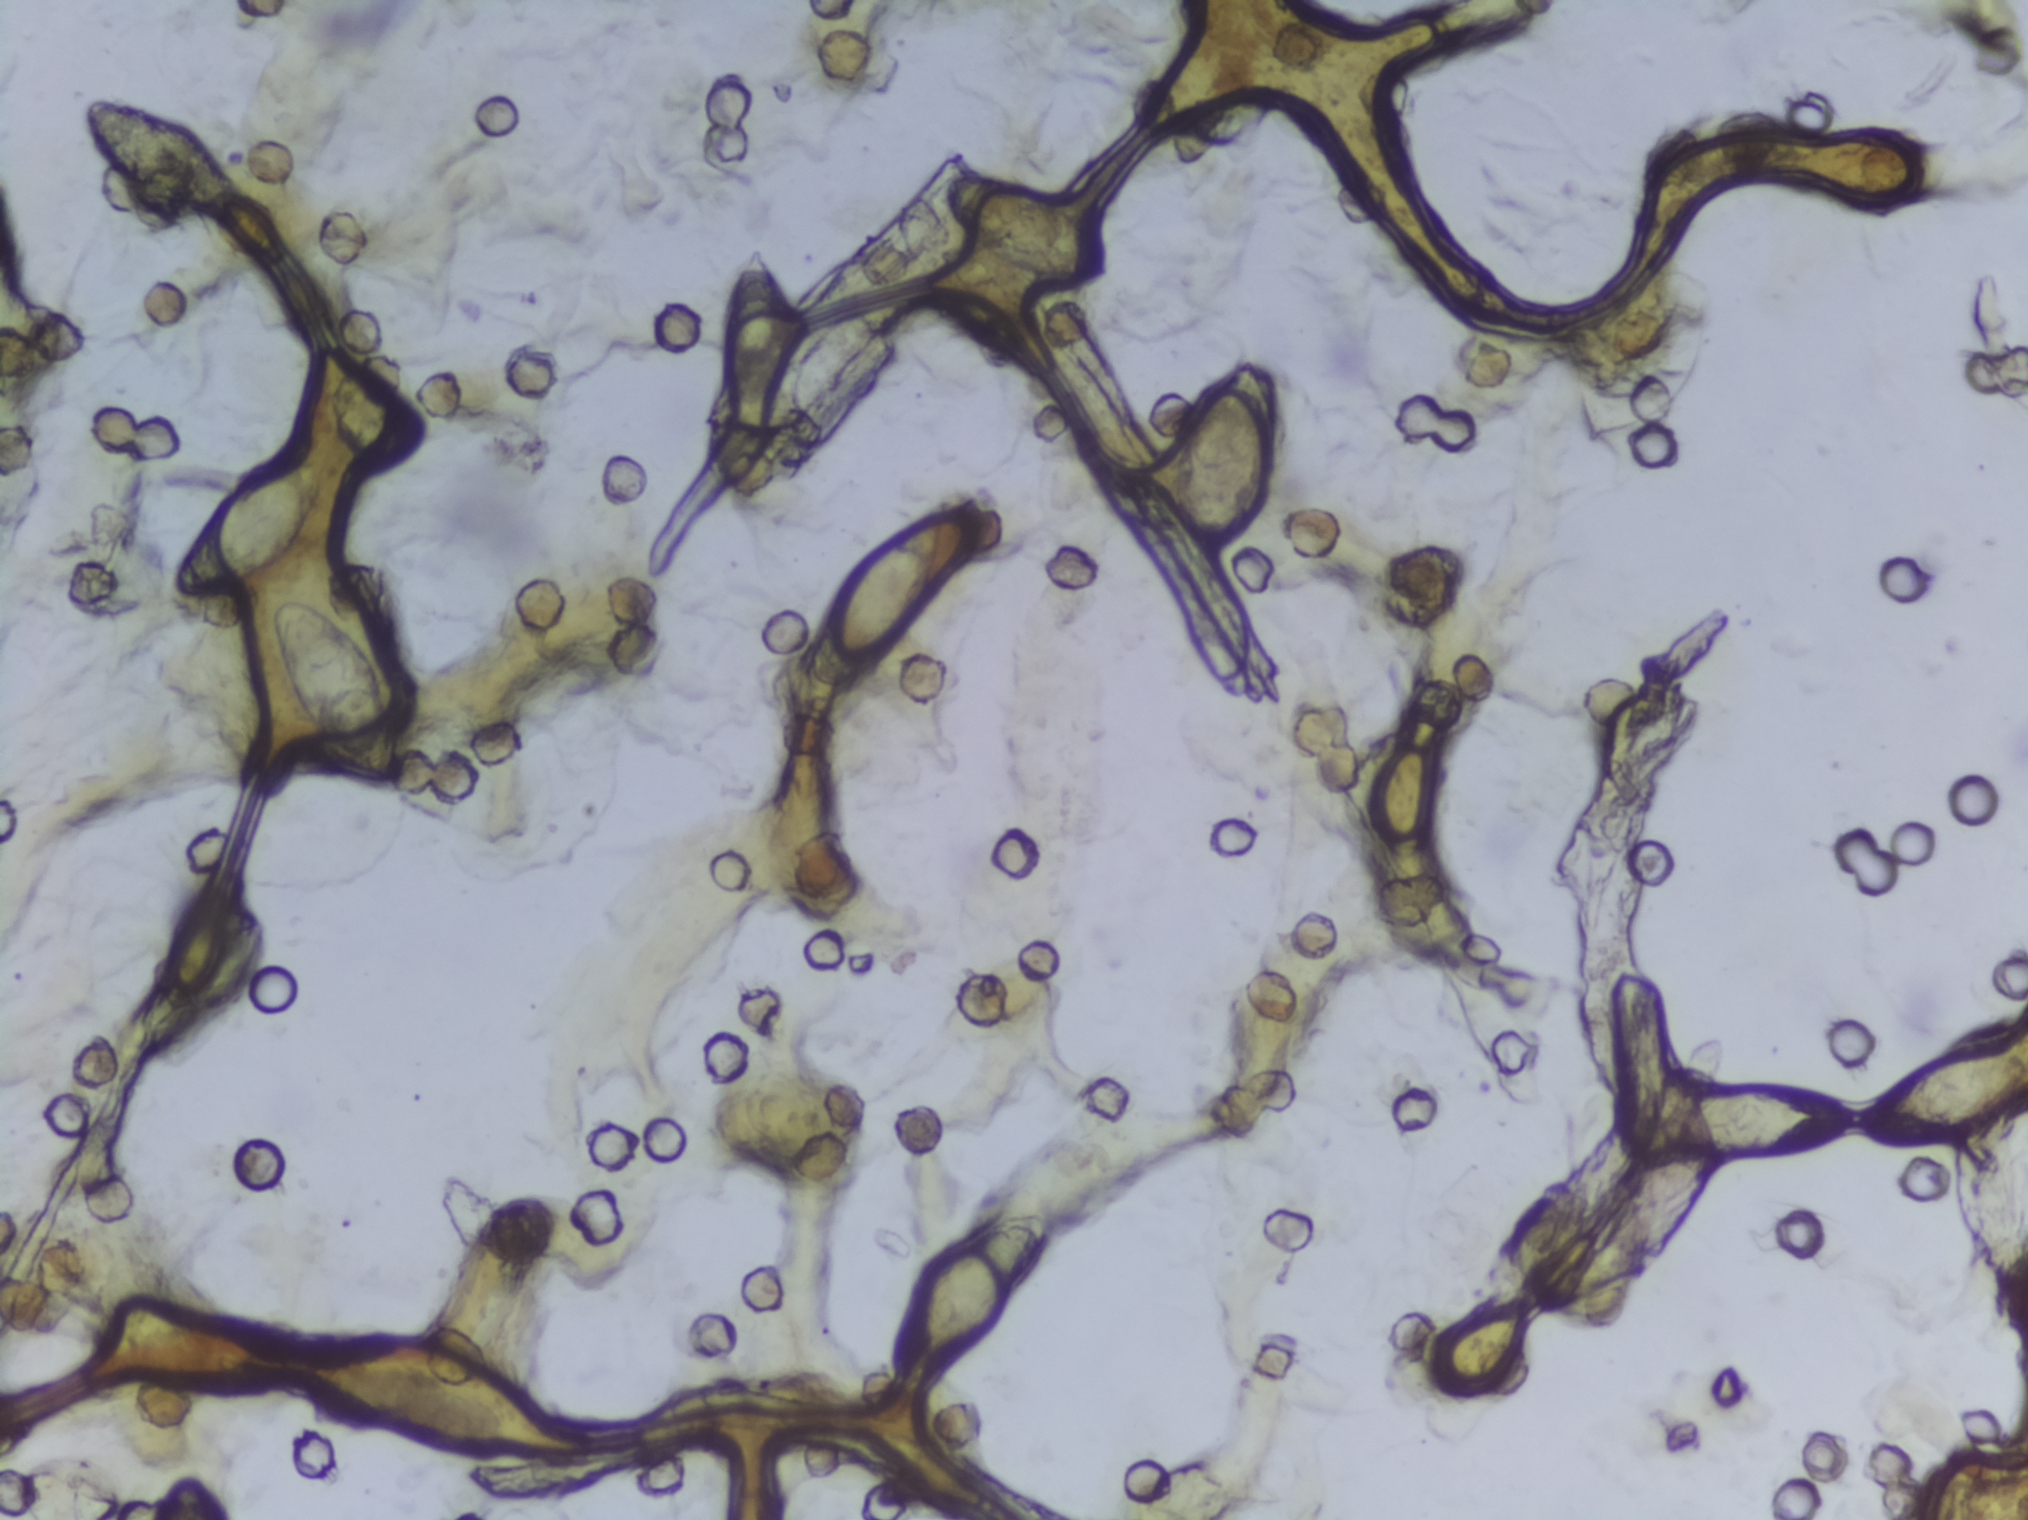
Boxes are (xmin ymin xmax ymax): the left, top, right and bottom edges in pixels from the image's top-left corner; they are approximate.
Nine areas of this image are outlined as Schistosoma eggs, from left to right: (xmin=82 ymin=99 xmax=241 ymax=217); (xmin=172 ymin=458 xmax=323 ymax=599); (xmin=270 ymin=598 xmax=399 ymax=787); (xmin=717 ymin=246 xmax=798 ymax=461); (xmin=807 ymin=504 xmax=984 ymax=694); (xmin=882 ymin=1210 xmax=1053 ymax=1384); (xmin=940 ymin=173 xmax=1116 ymax=288); (xmin=1172 ymin=358 xmax=1274 ymax=561); (xmin=1635 ymin=1030 xmax=2027 ymax=1164) (reaching the right edge of the frame). An outlined area can hold more than one egg.
Photograph from an automated digital microscope: urine filter membrane, 4× objective.